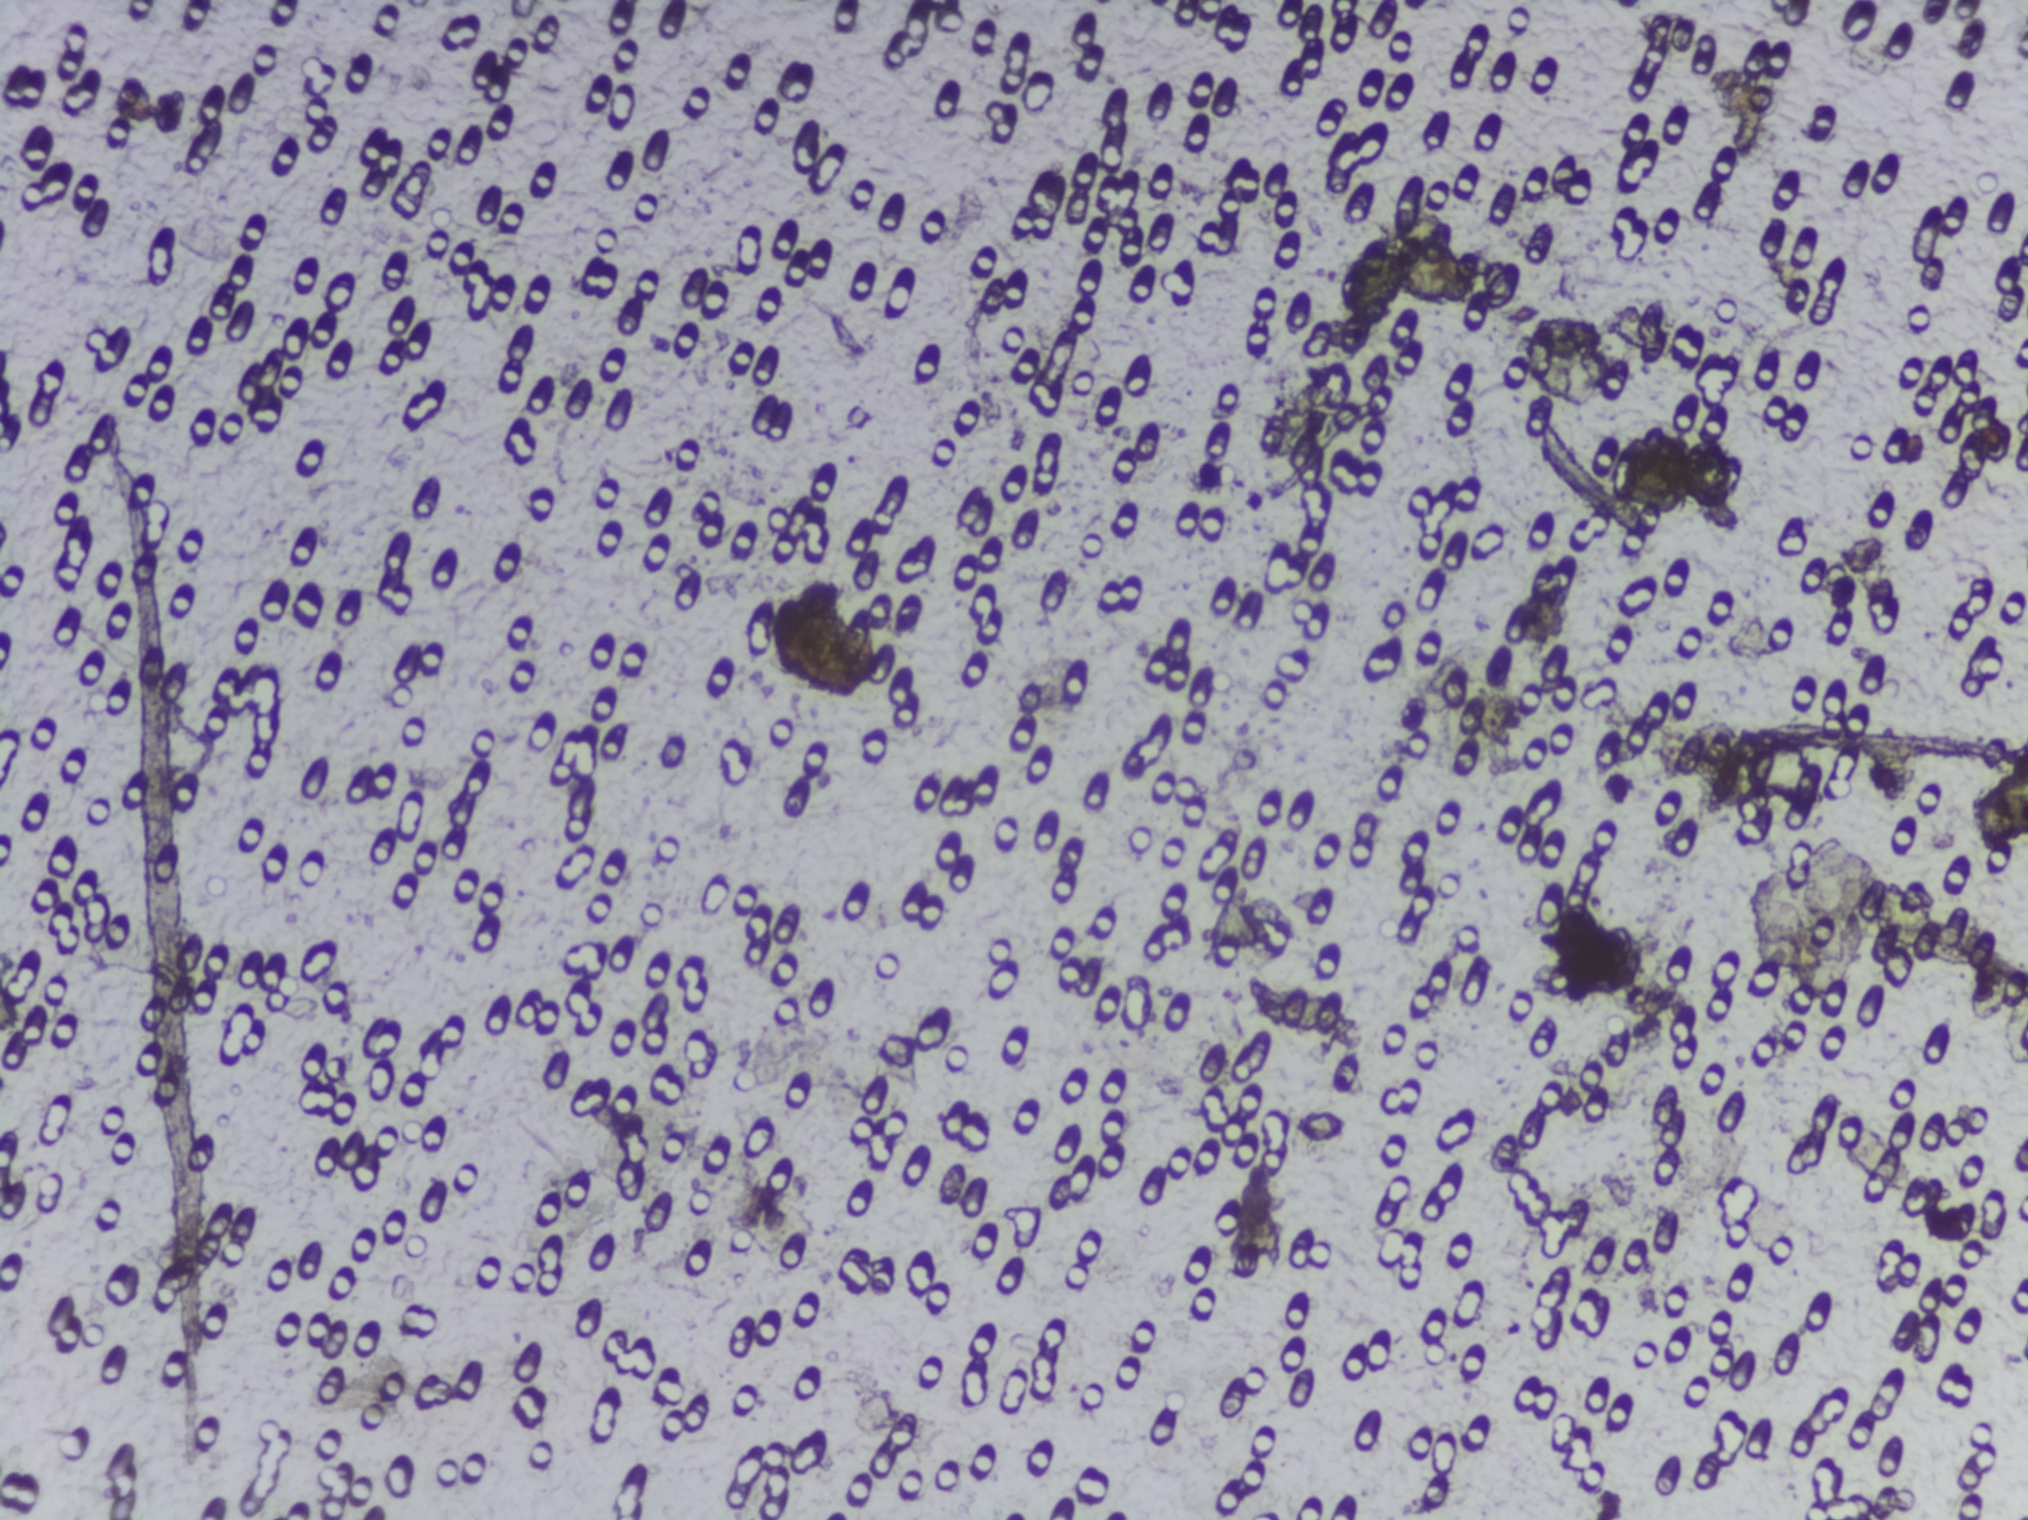
Urine filtration membrane under a 4× objective, photographed by an automated digital microscope.
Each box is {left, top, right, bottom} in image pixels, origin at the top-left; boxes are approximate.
The expert annotation marks no Schistosoma egg in this field of view.